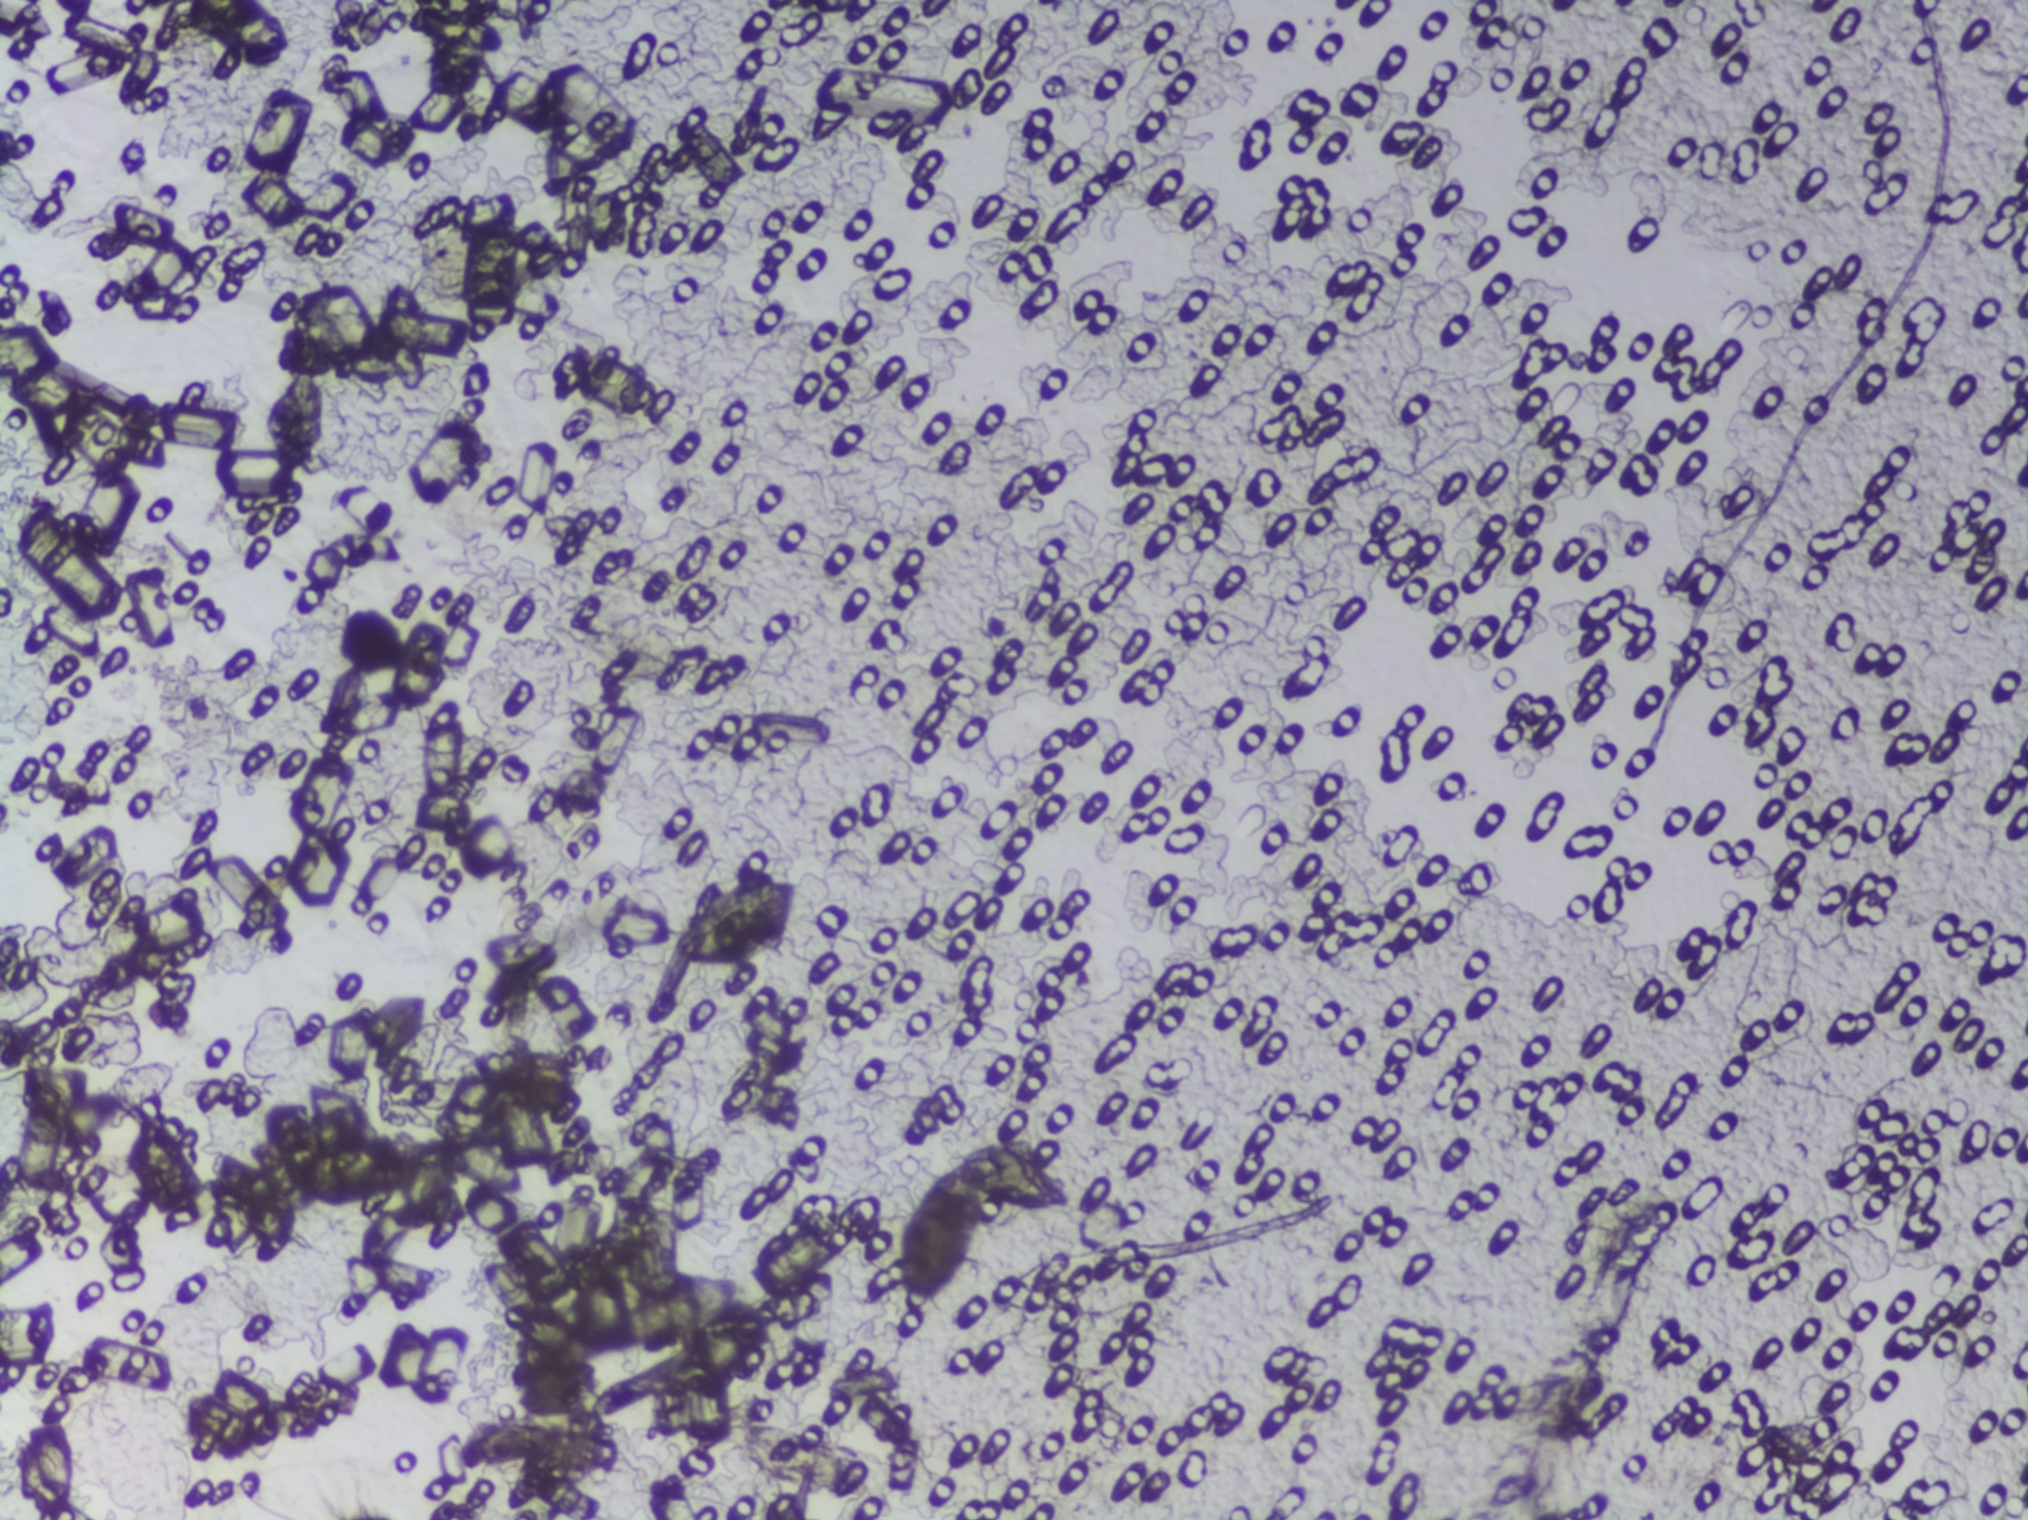
Photomicrograph of a urine filtration membrane, 4× objective.
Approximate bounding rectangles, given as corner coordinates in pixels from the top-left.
Schistosoma egg areas, outlined: (x1=672, y1=878, x2=798, y2=969); (x1=735, y1=1418, x2=862, y2=1491); (x1=894, y1=1140, x2=1080, y2=1305). A single outlined area may contain several eggs.